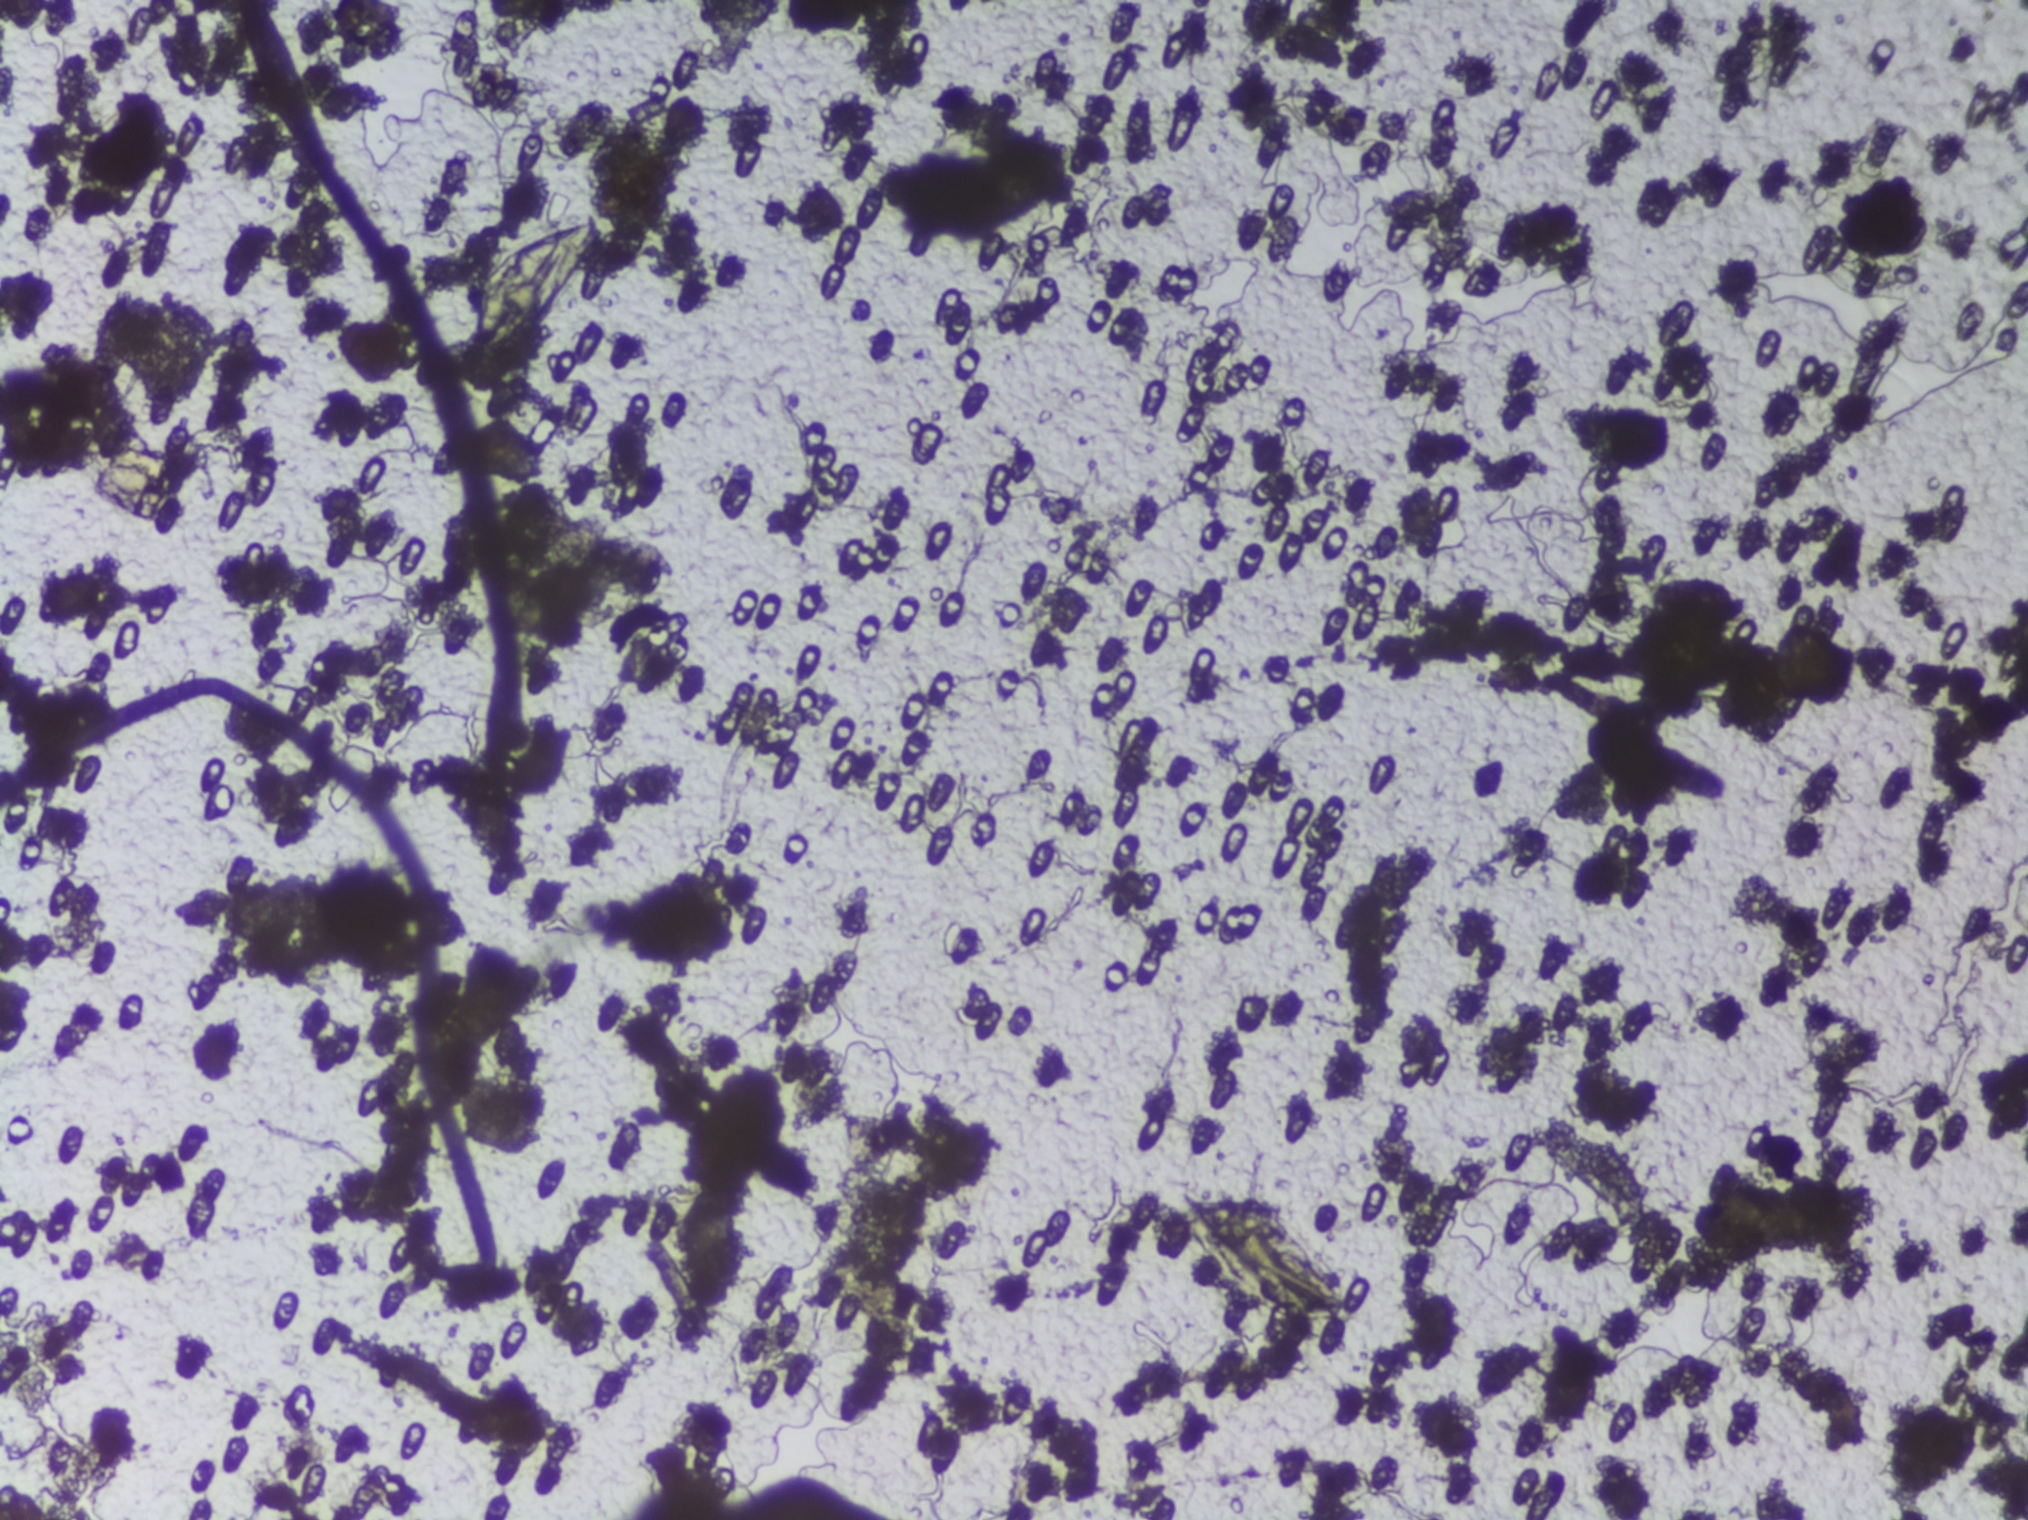
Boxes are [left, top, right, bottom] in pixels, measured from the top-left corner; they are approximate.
Two areas of this image are outlined as Schistosoma eggs, from left to right: [466, 217, 603, 372] and [1168, 1183, 1352, 1324]. A single outlined area may contain several eggs.
One field of view of a urine filter membrane, 4× objective, 2028 × 1520 pixels. Field of view: about 1.5 mm wide and 1.1 mm high.